Photograph from an automated digital microscope: urine filter membrane, 4× objective.
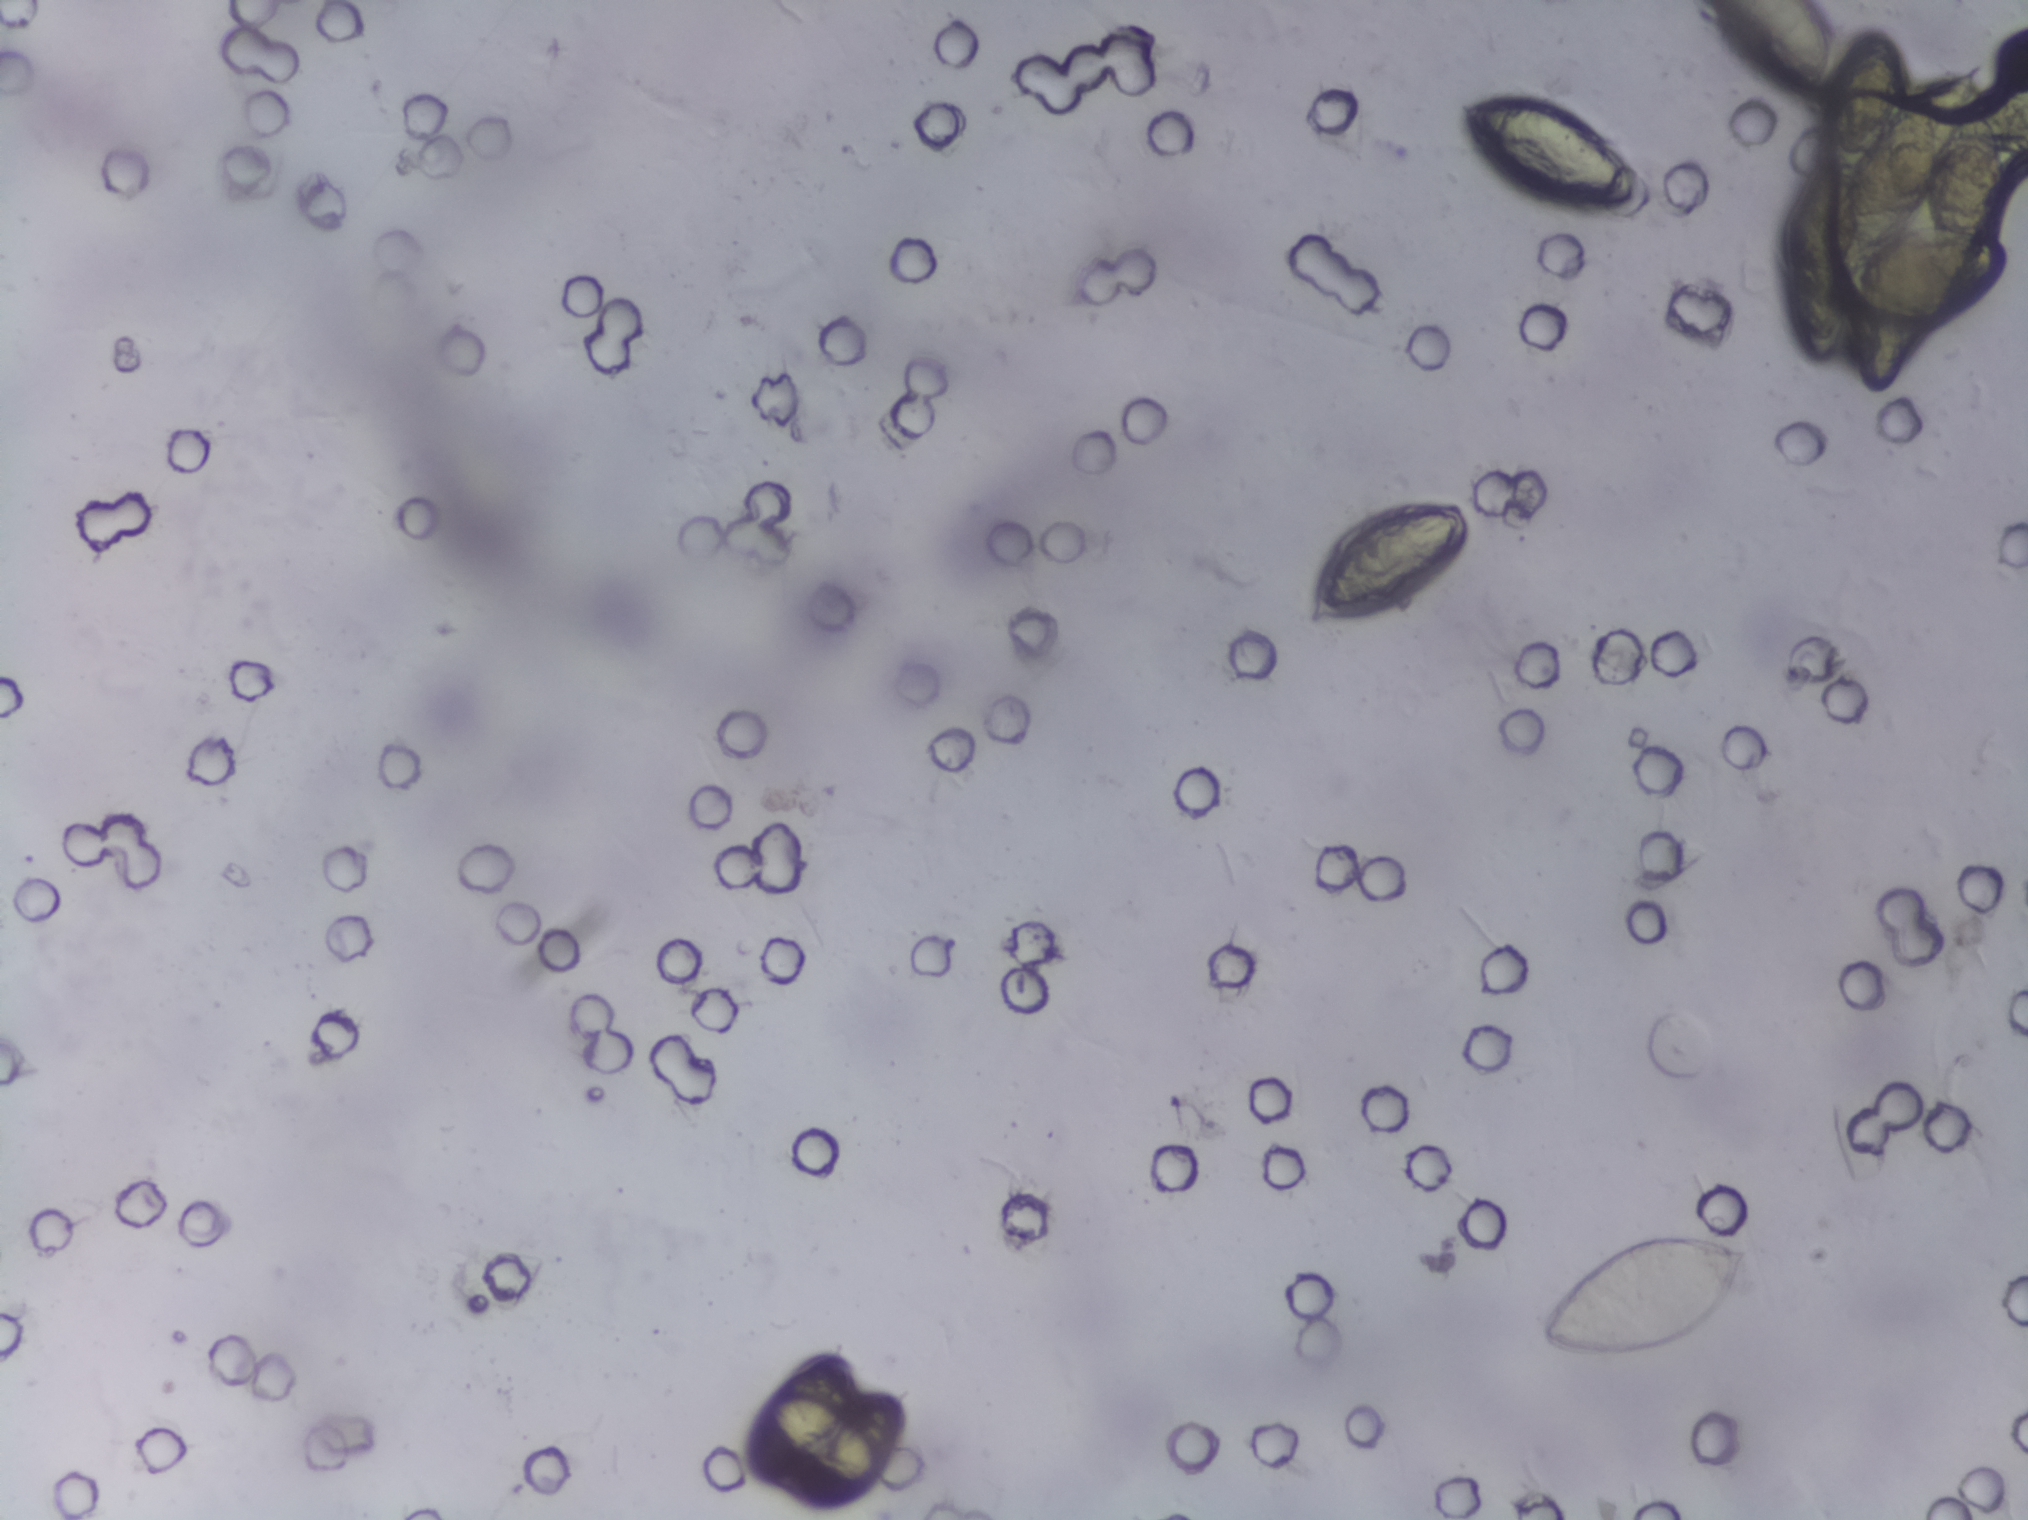
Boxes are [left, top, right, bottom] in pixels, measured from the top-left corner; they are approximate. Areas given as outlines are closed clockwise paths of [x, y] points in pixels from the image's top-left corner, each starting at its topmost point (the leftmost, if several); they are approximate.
The expert annotation outlines Schistosoma eggs in five areas, left to right: box [739, 1350, 912, 1512]; box [1303, 498, 1477, 627]; box [1441, 85, 1653, 224]; box [1520, 1222, 1761, 1376]; outline [1698, 0], [1809, 0], [1828, 18], [1838, 49], [1855, 29], [1884, 26], [1903, 49], [1908, 90], [1960, 66], [1981, 69], [1973, 105], [1993, 119], [2004, 162], [1992, 232], [2011, 245], [2010, 283], [1988, 302], [1921, 317], [1904, 369], [1883, 394], [1866, 395], [1856, 385], [1842, 350], [1841, 322], [1822, 355], [1803, 346], [1783, 270], [1780, 225], [1799, 171], [1816, 161], [1814, 133], [1826, 88], [1791, 89], [1728, 53] (eggs clustered together; reaching the top edge of the frame). An outlined area can hold more than one egg.